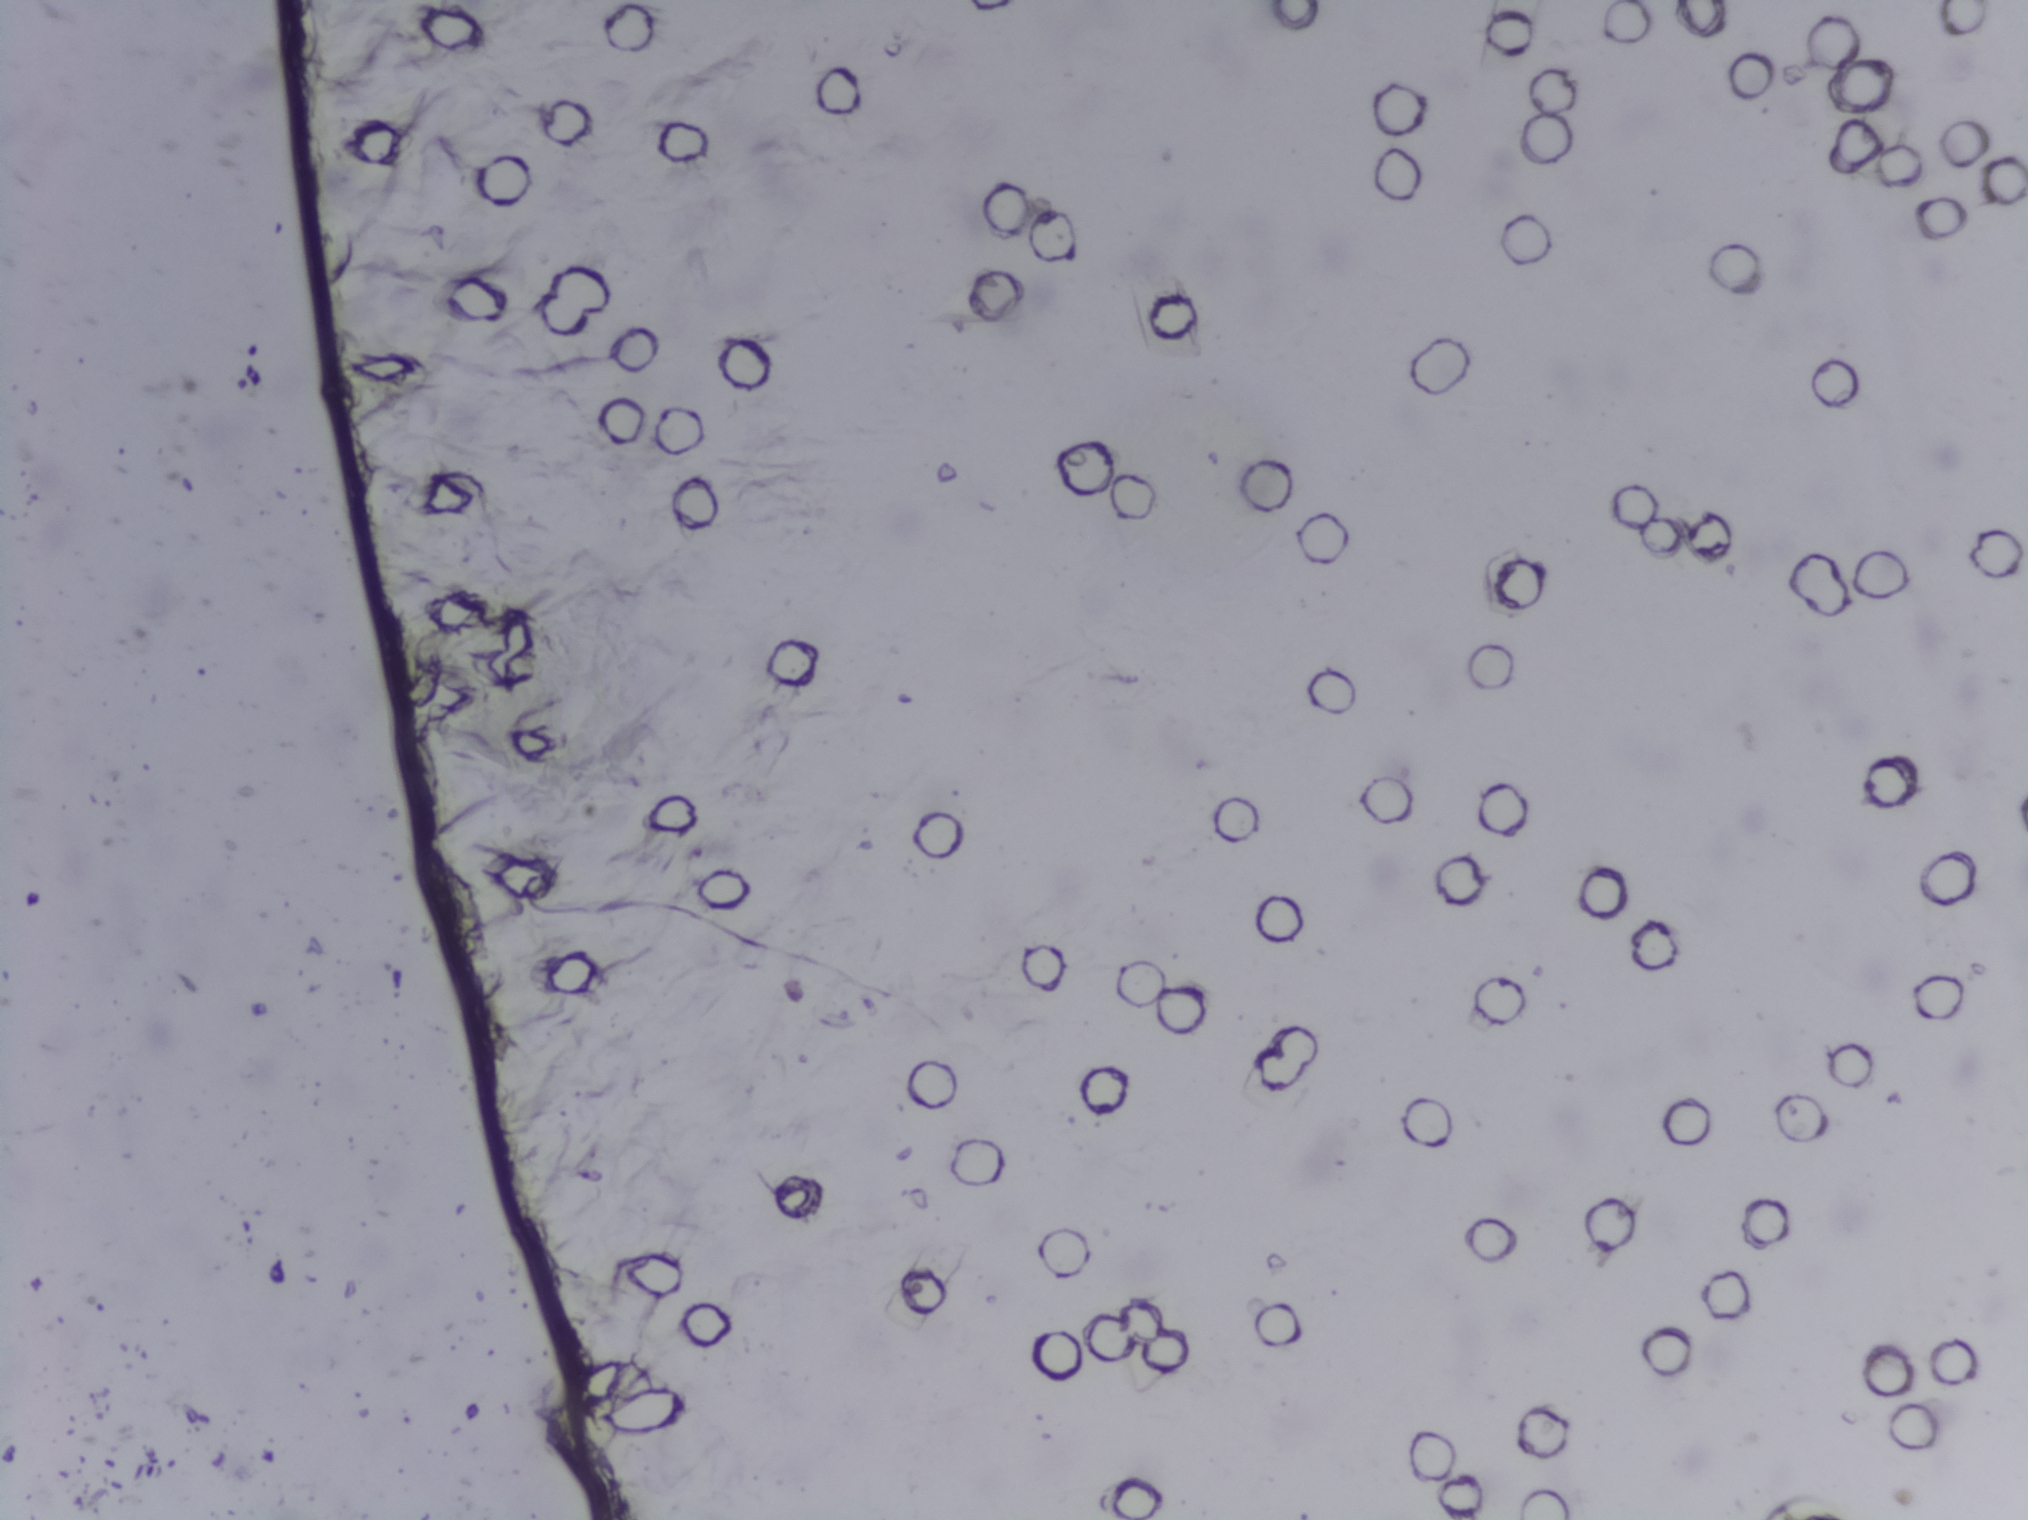
One field of view of a urine filter membrane, 4× objective, 2028 × 1520 pixels. The image covers about 1.5 × 1.1 mm of the membrane.
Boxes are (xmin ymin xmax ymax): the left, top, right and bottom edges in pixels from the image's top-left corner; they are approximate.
The expert annotation marks no Schistosoma egg in this field of view.